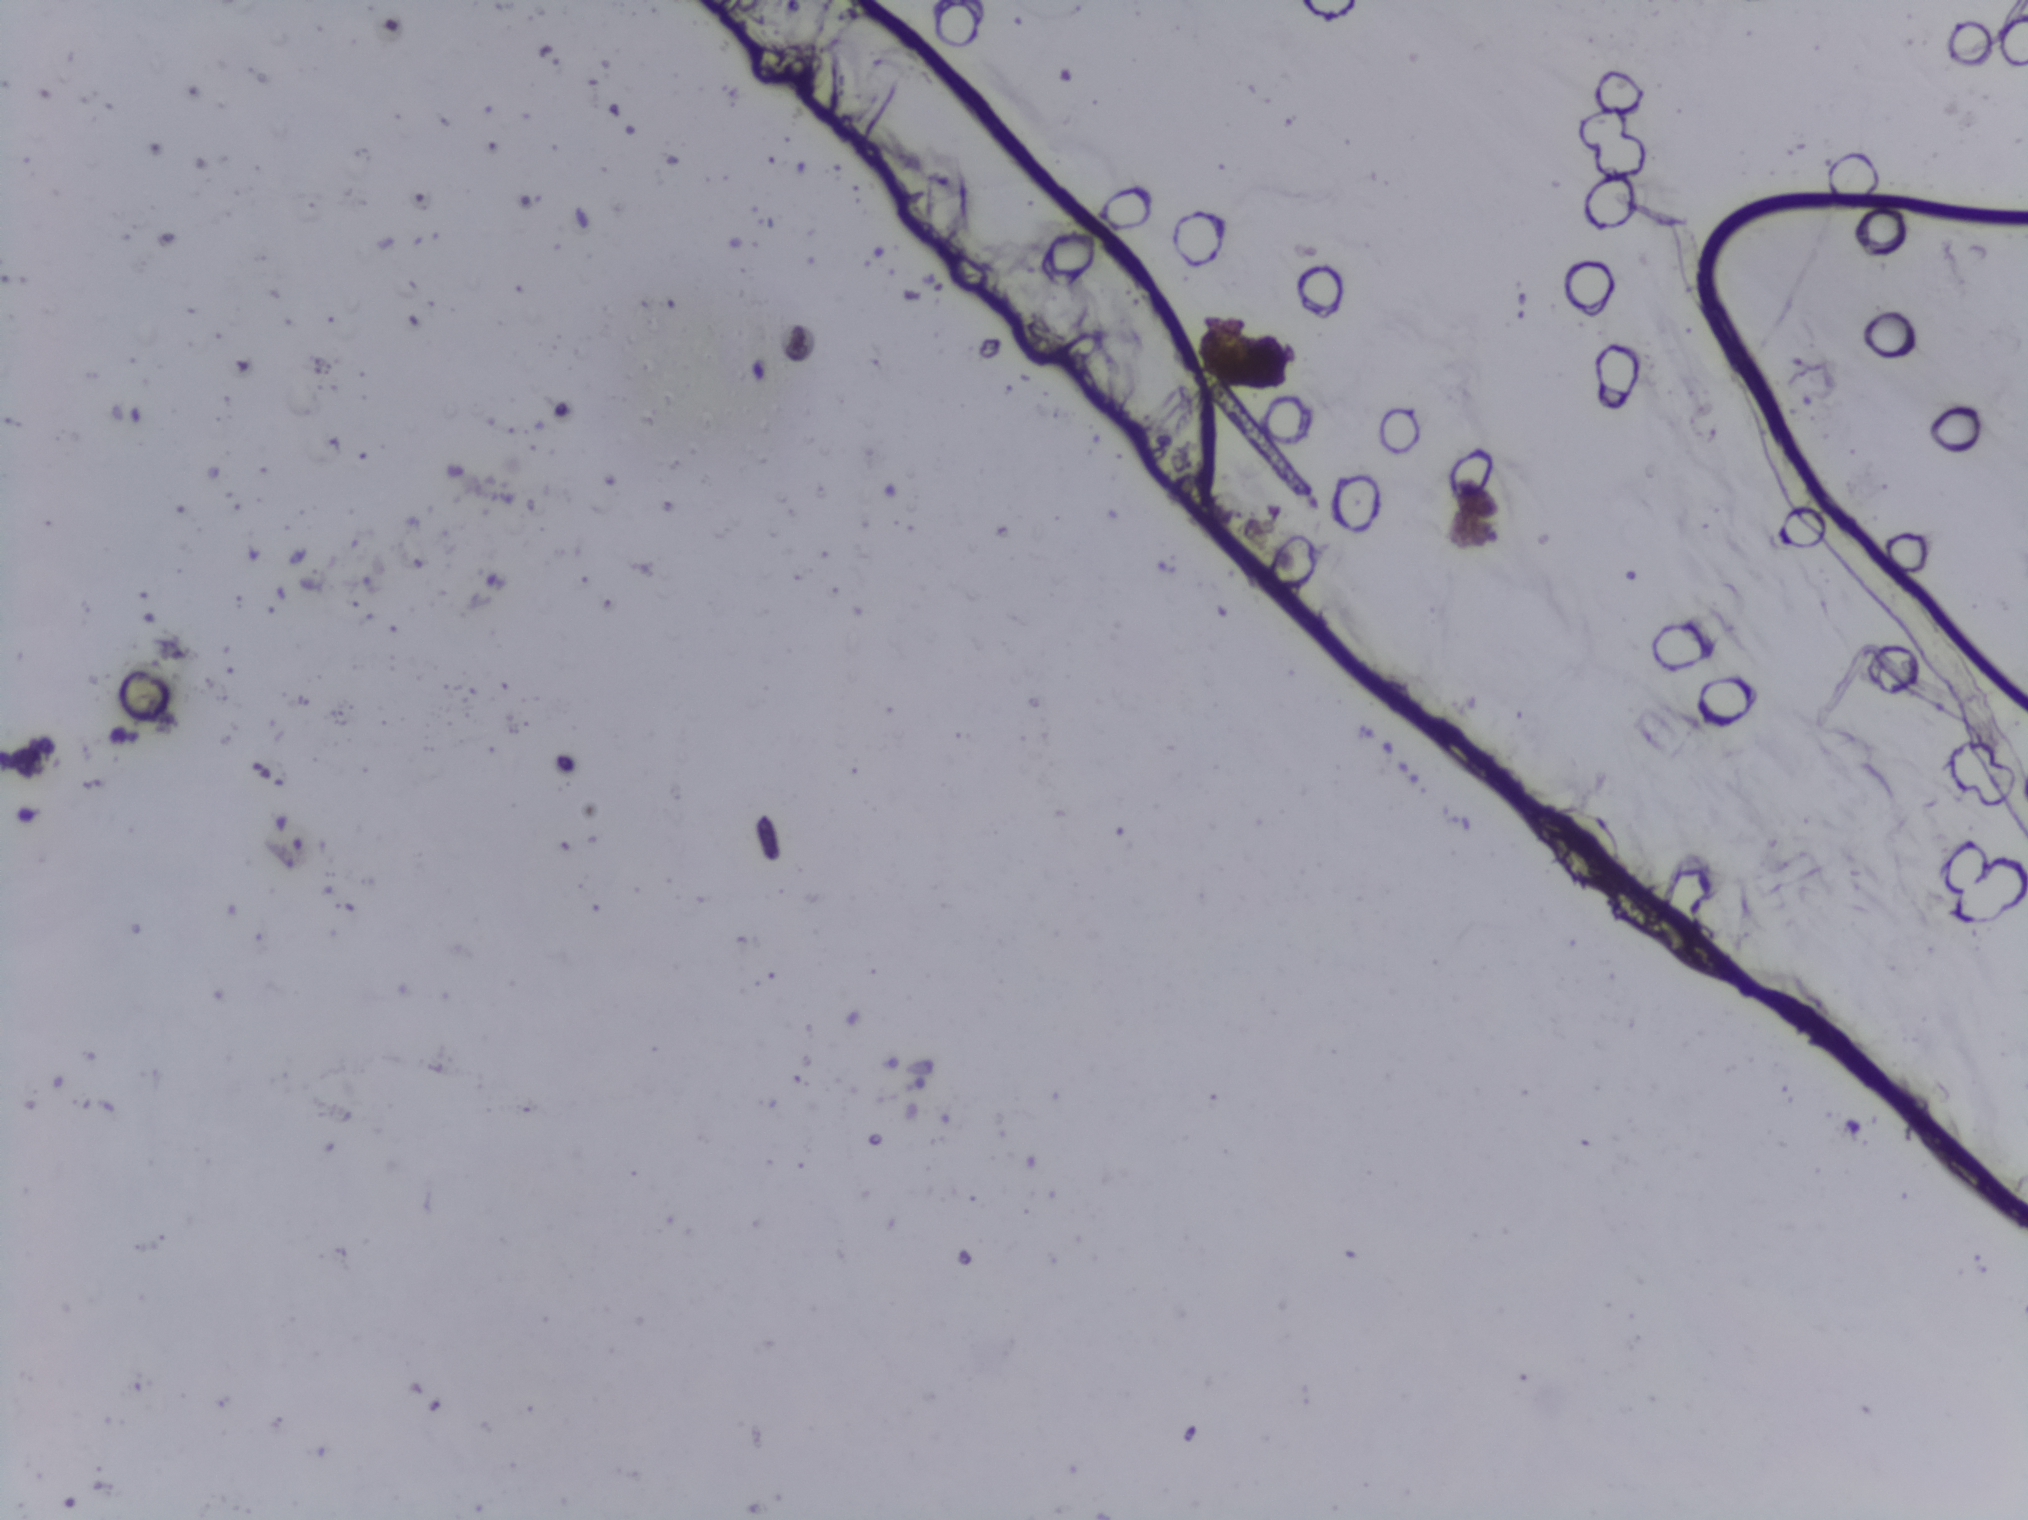
Photomicrograph of a urine filtration membrane, 4× objective. The image covers about 1.5 × 1.1 mm of the membrane.
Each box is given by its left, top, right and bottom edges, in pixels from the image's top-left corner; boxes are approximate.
The expert annotation marks no Schistosoma egg in this field of view.